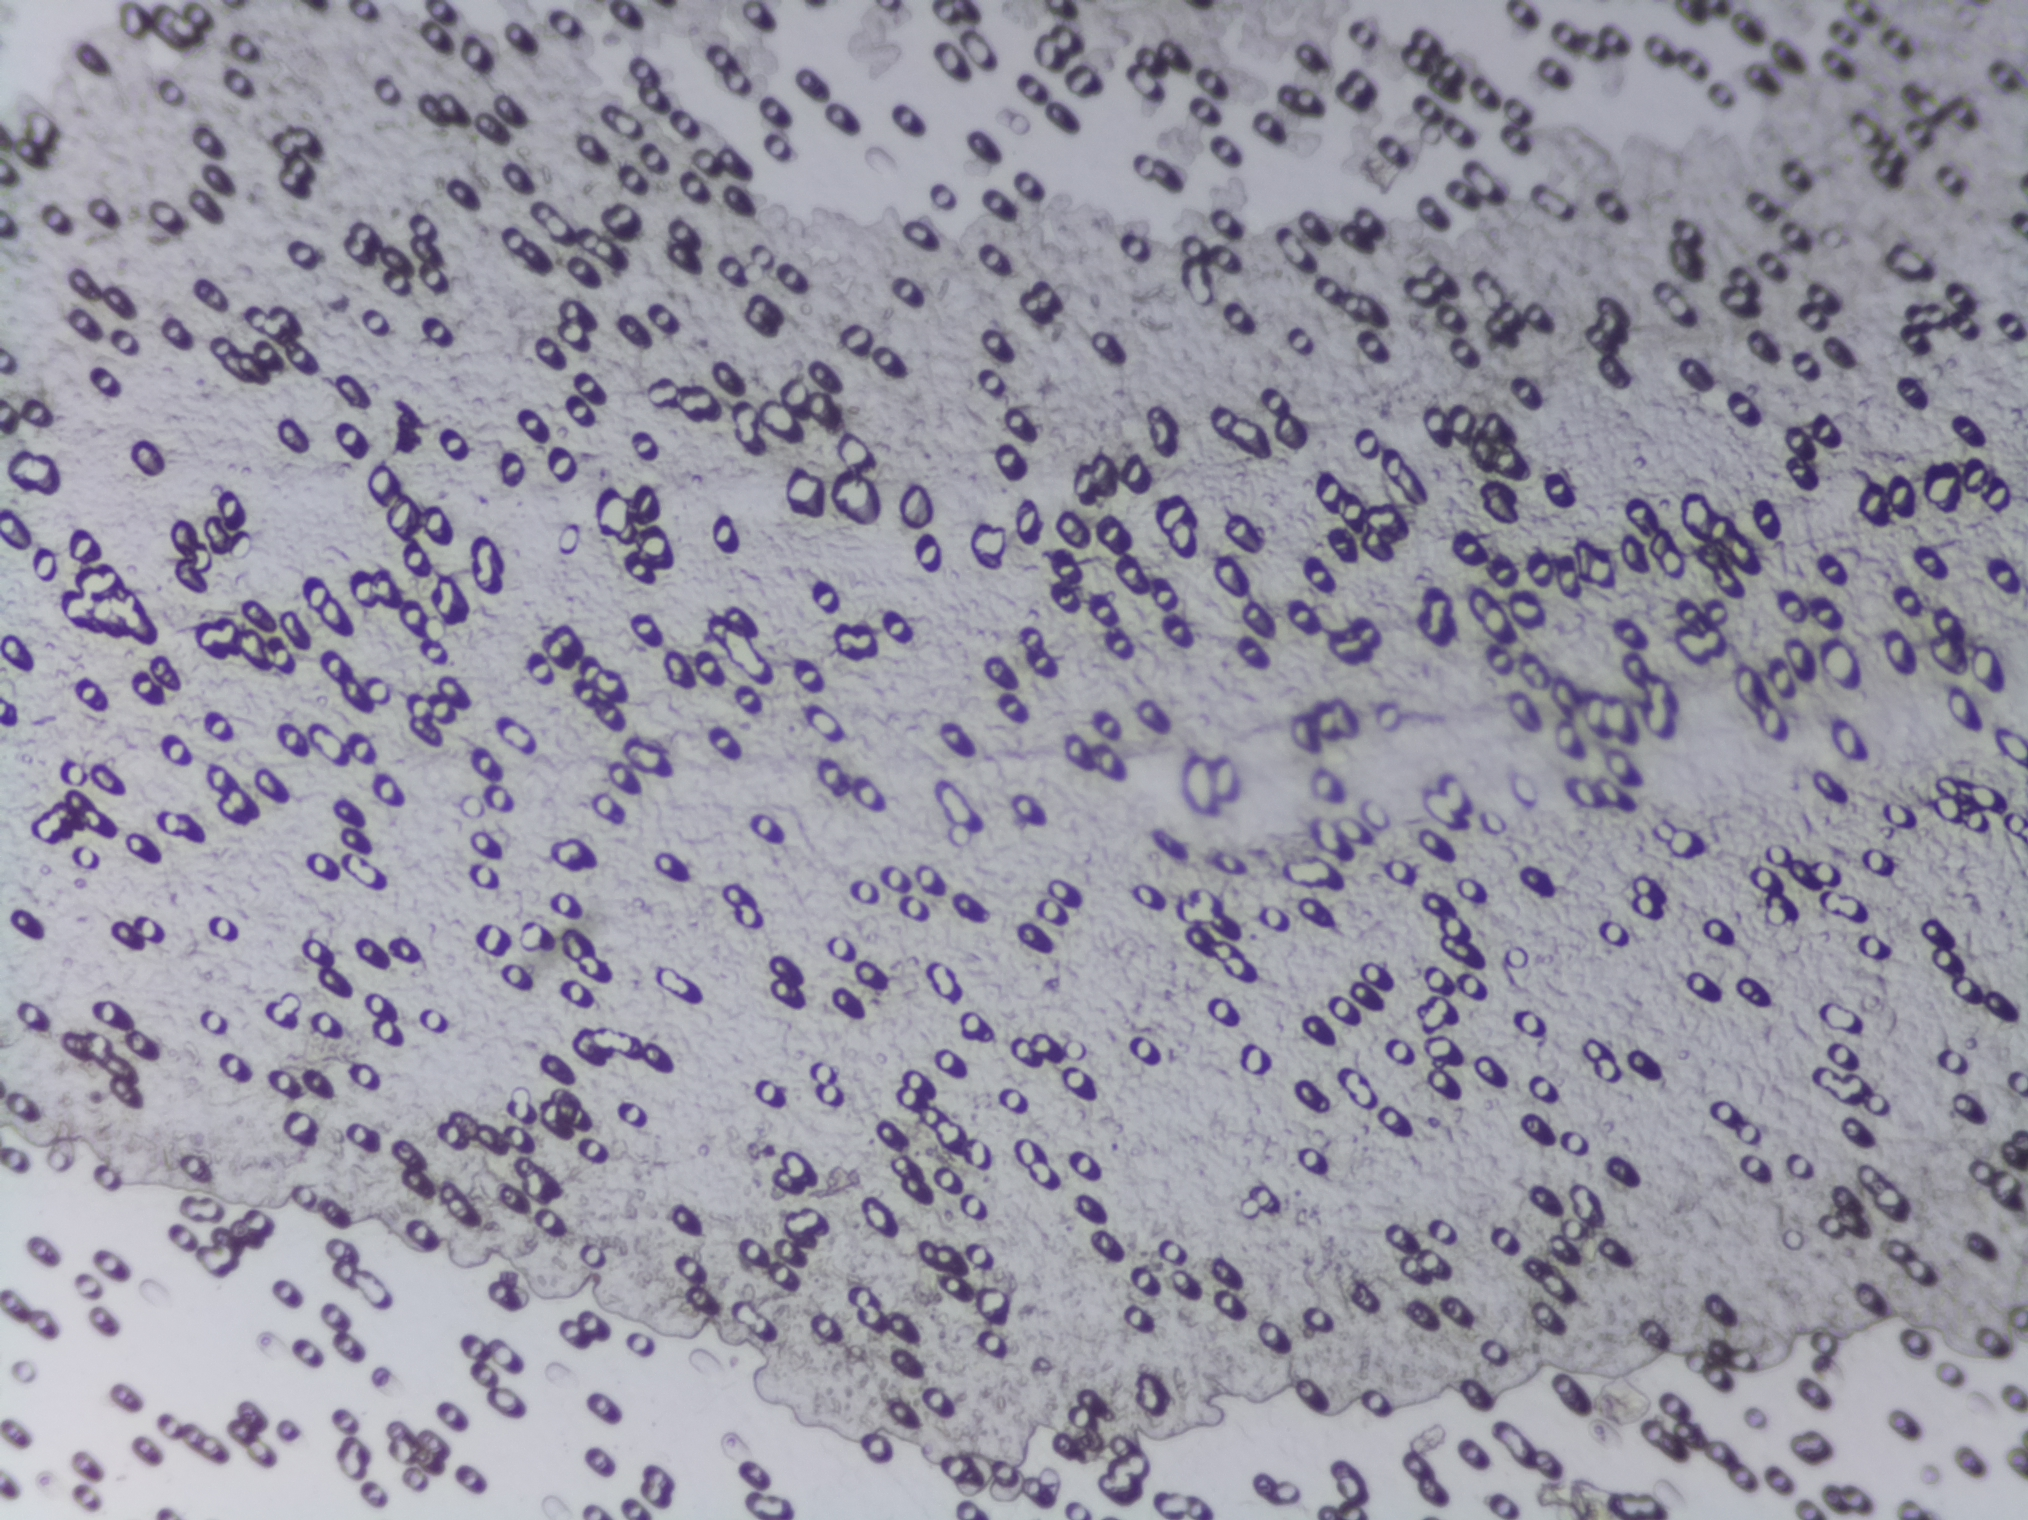
Photograph from an automated digital microscope: urine filter membrane, 4× objective.
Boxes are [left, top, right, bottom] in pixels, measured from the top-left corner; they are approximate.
No area of this image was outlined as a Schistosoma egg.